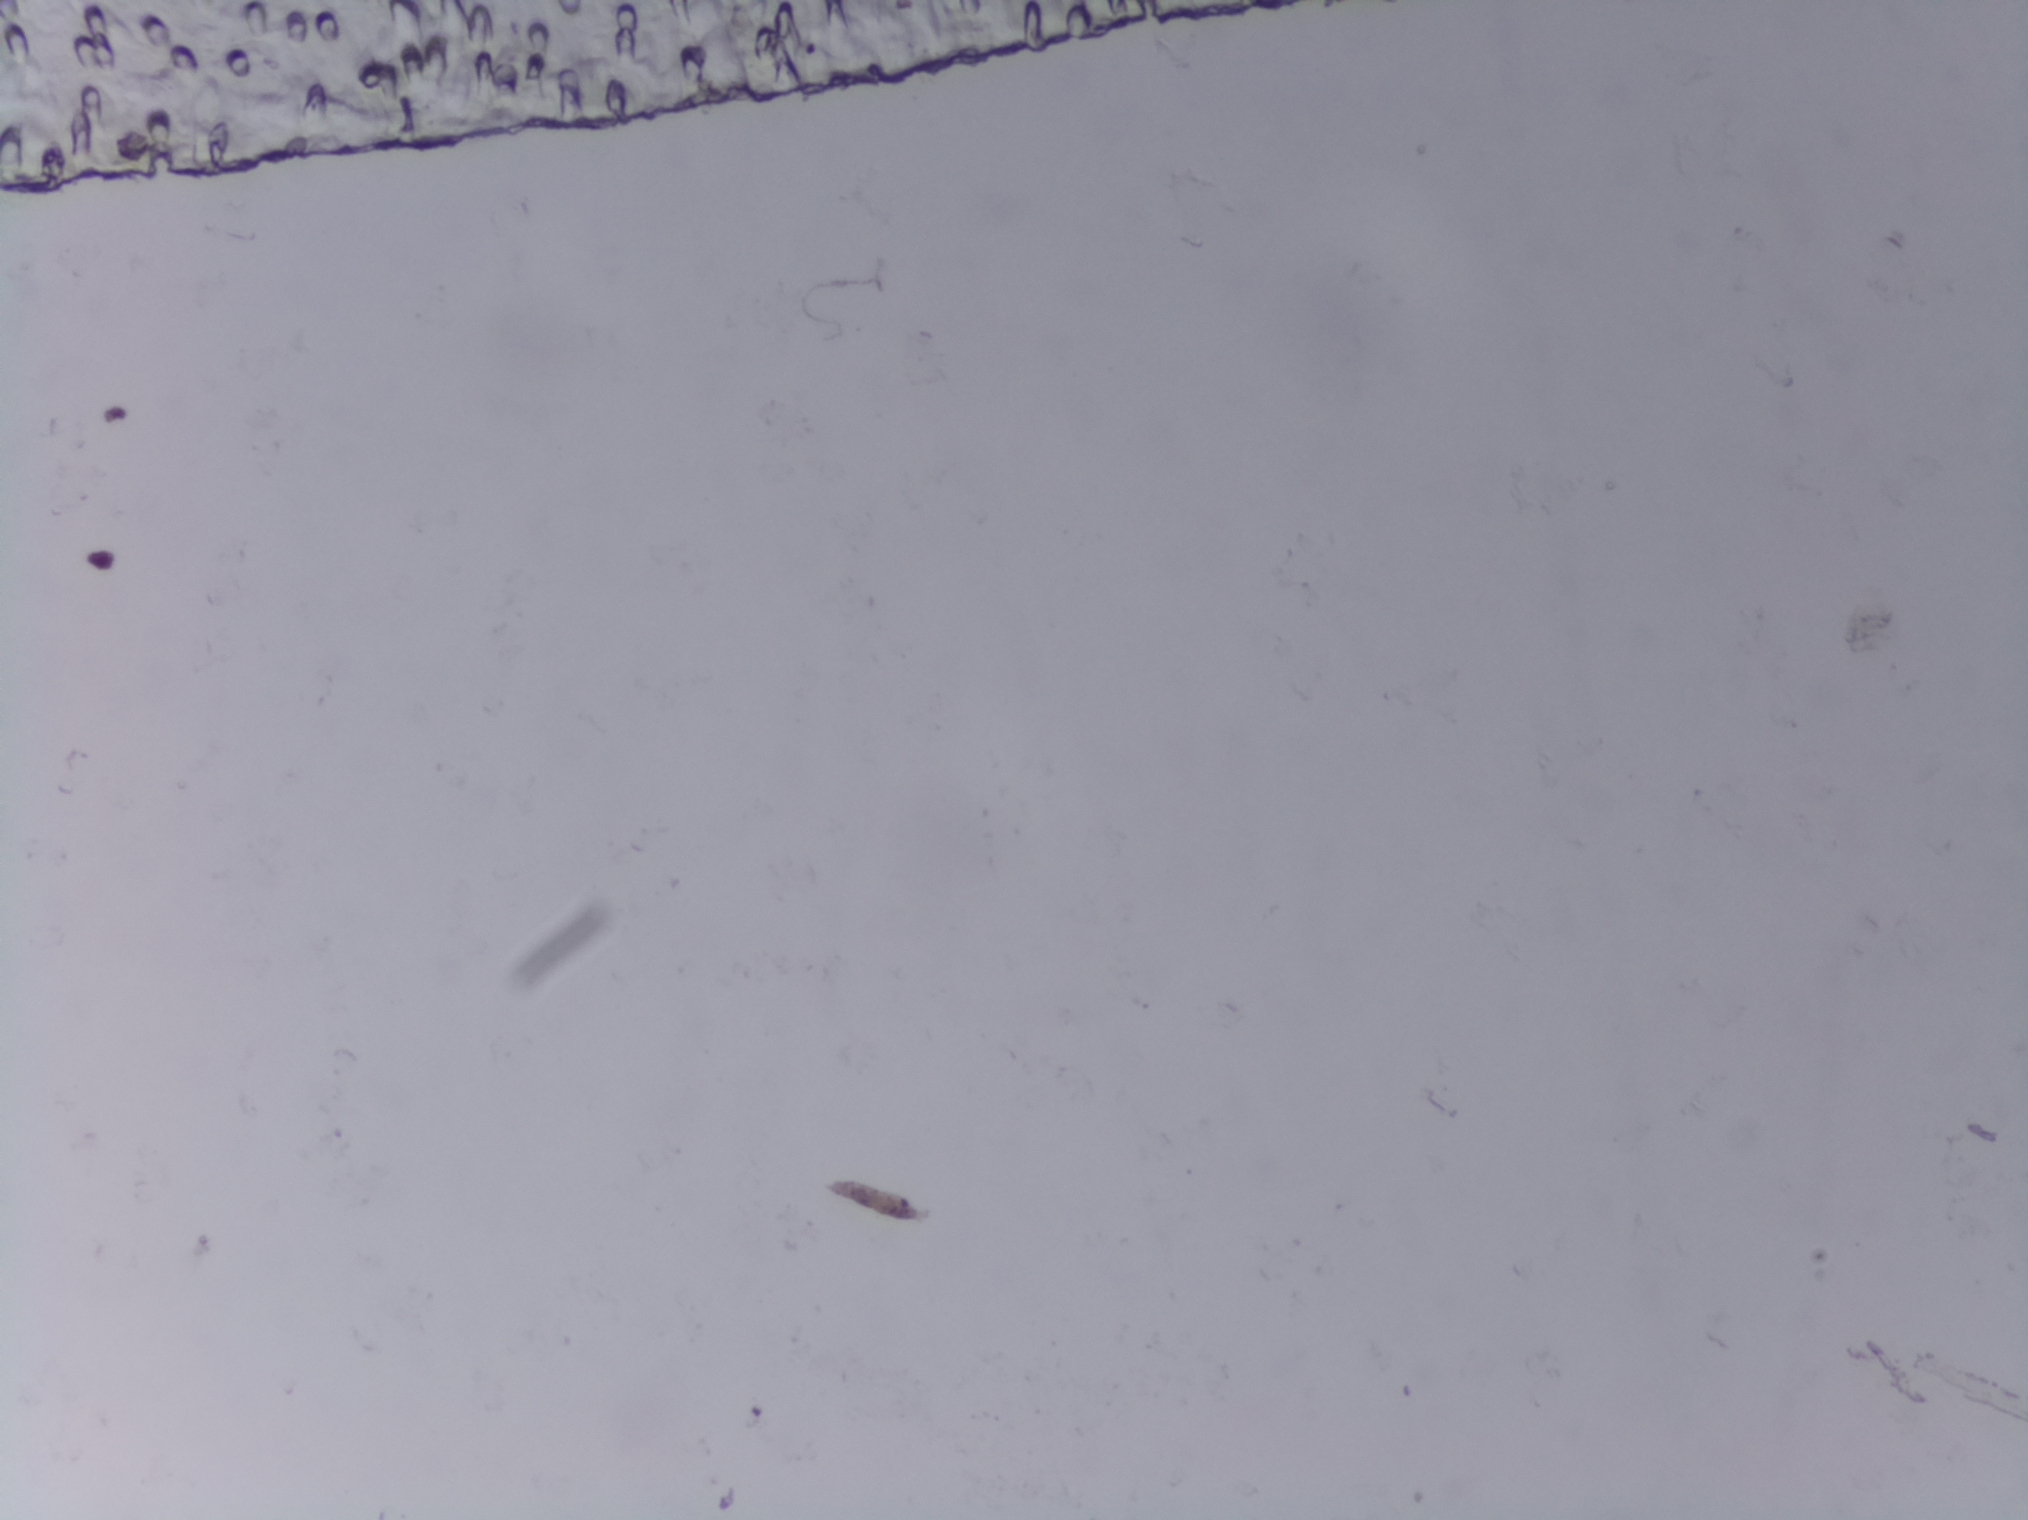
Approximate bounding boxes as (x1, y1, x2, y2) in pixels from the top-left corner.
Schistosoma eggs: none outlined.
Urine filtration membrane under a 4× objective, photographed by an automated digital microscope.